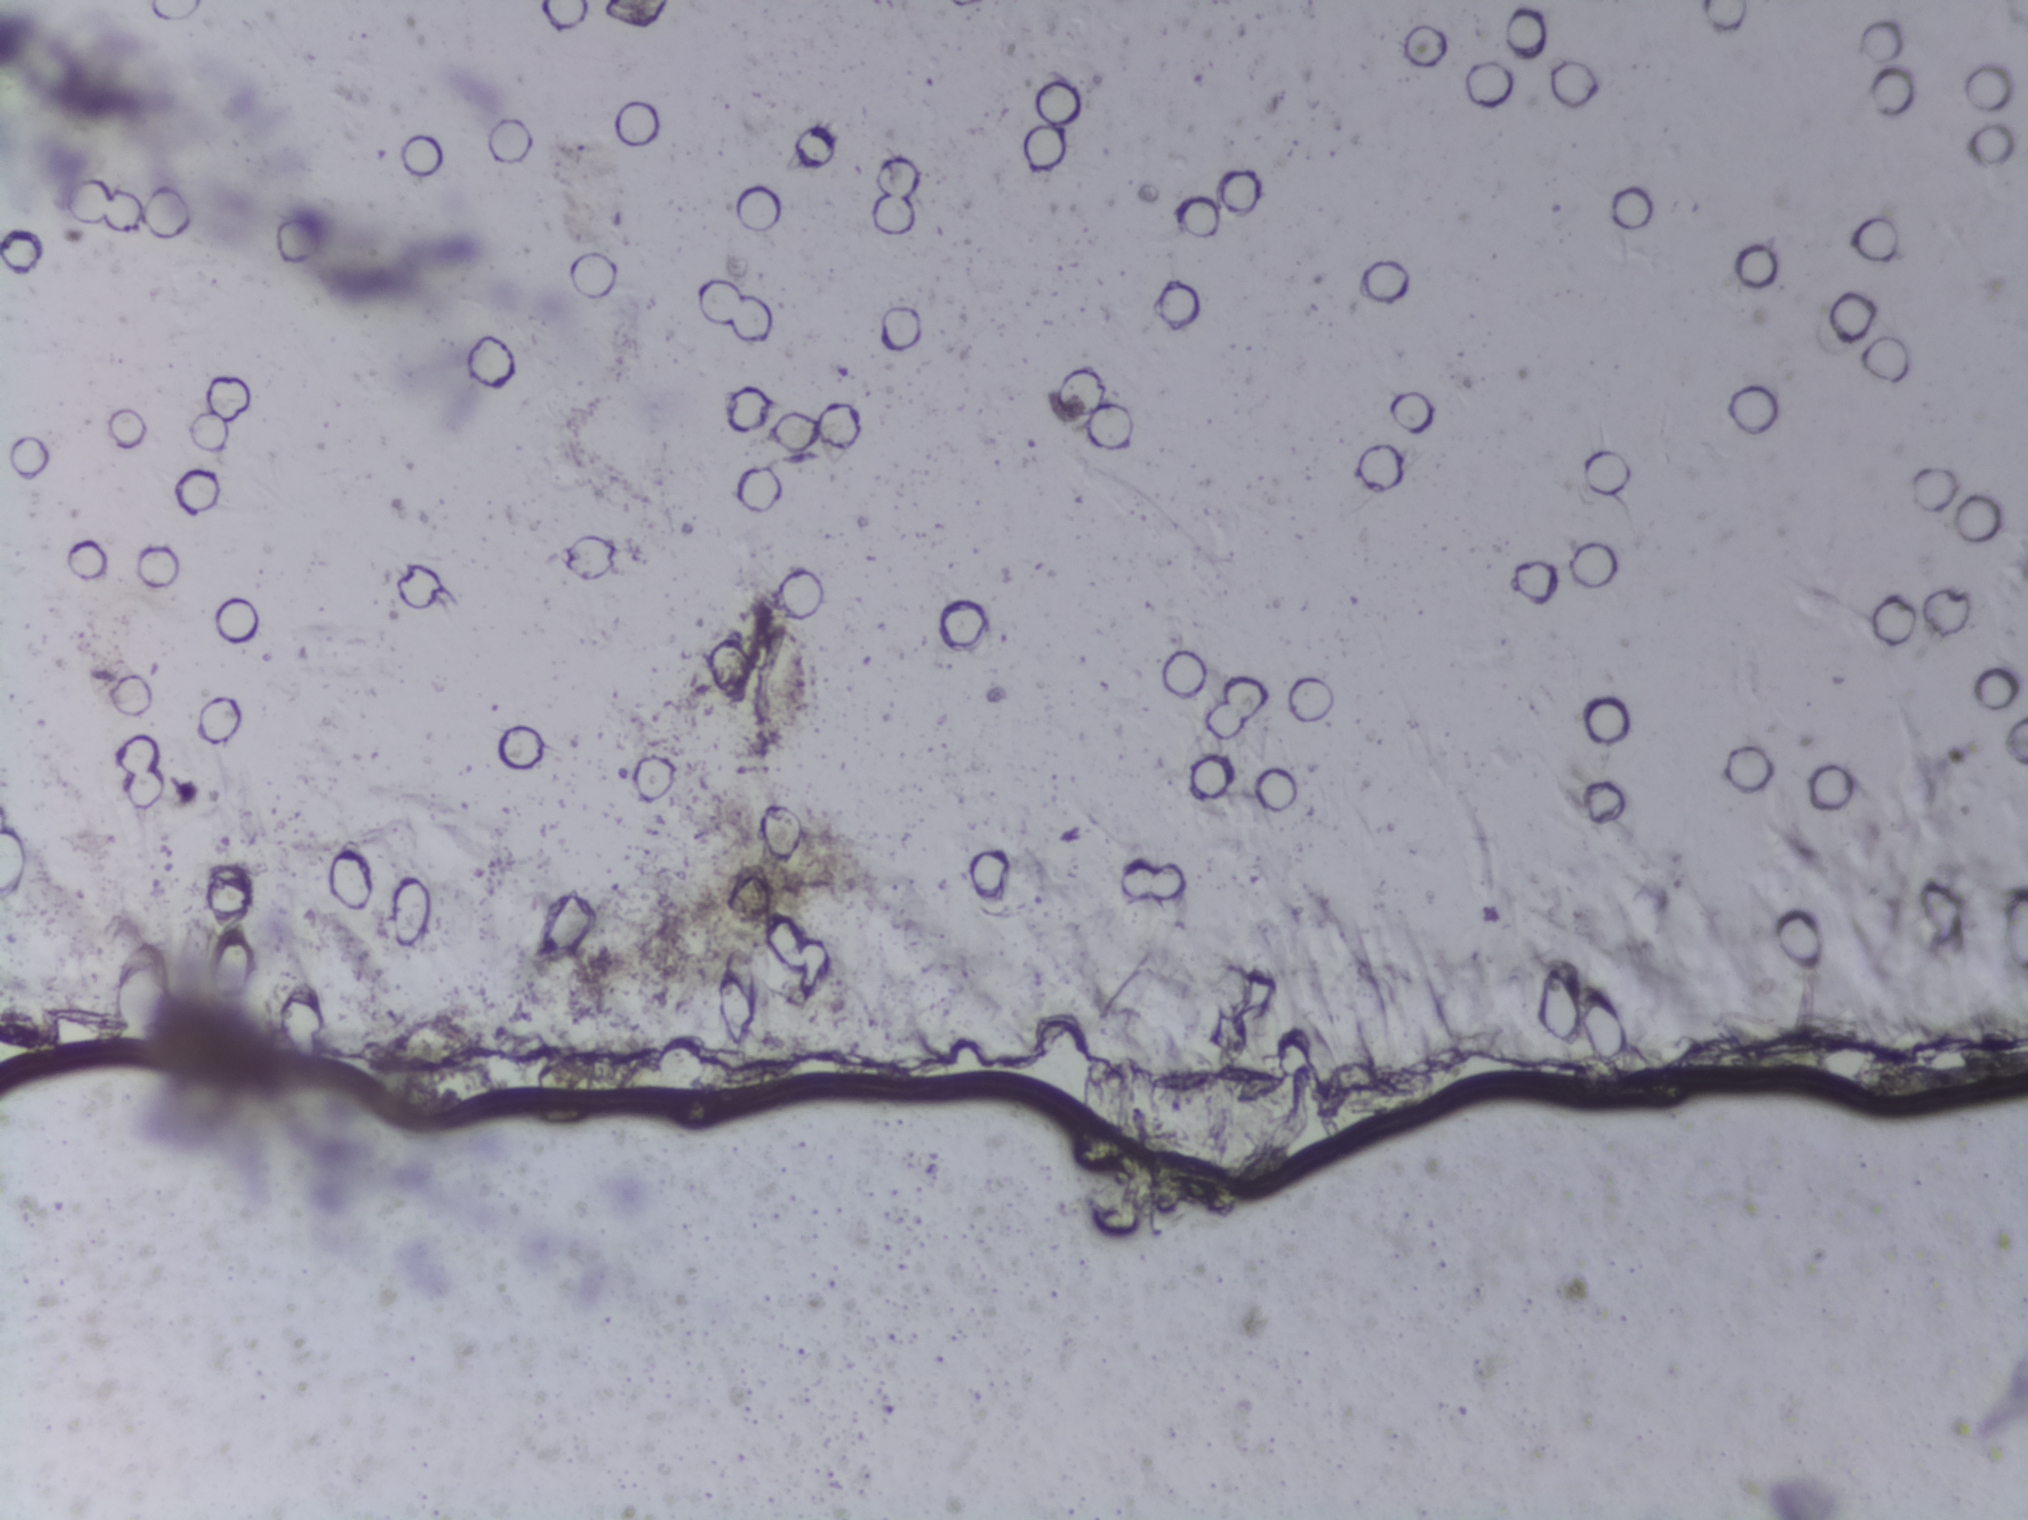
Urine filtration membrane under a 4× objective, photographed by an automated digital microscope.
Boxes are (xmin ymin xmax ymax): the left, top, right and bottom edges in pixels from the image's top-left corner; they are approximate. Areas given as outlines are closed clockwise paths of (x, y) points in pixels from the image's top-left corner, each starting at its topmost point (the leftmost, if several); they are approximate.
The expert annotation outlines no Schistosoma egg in this image.